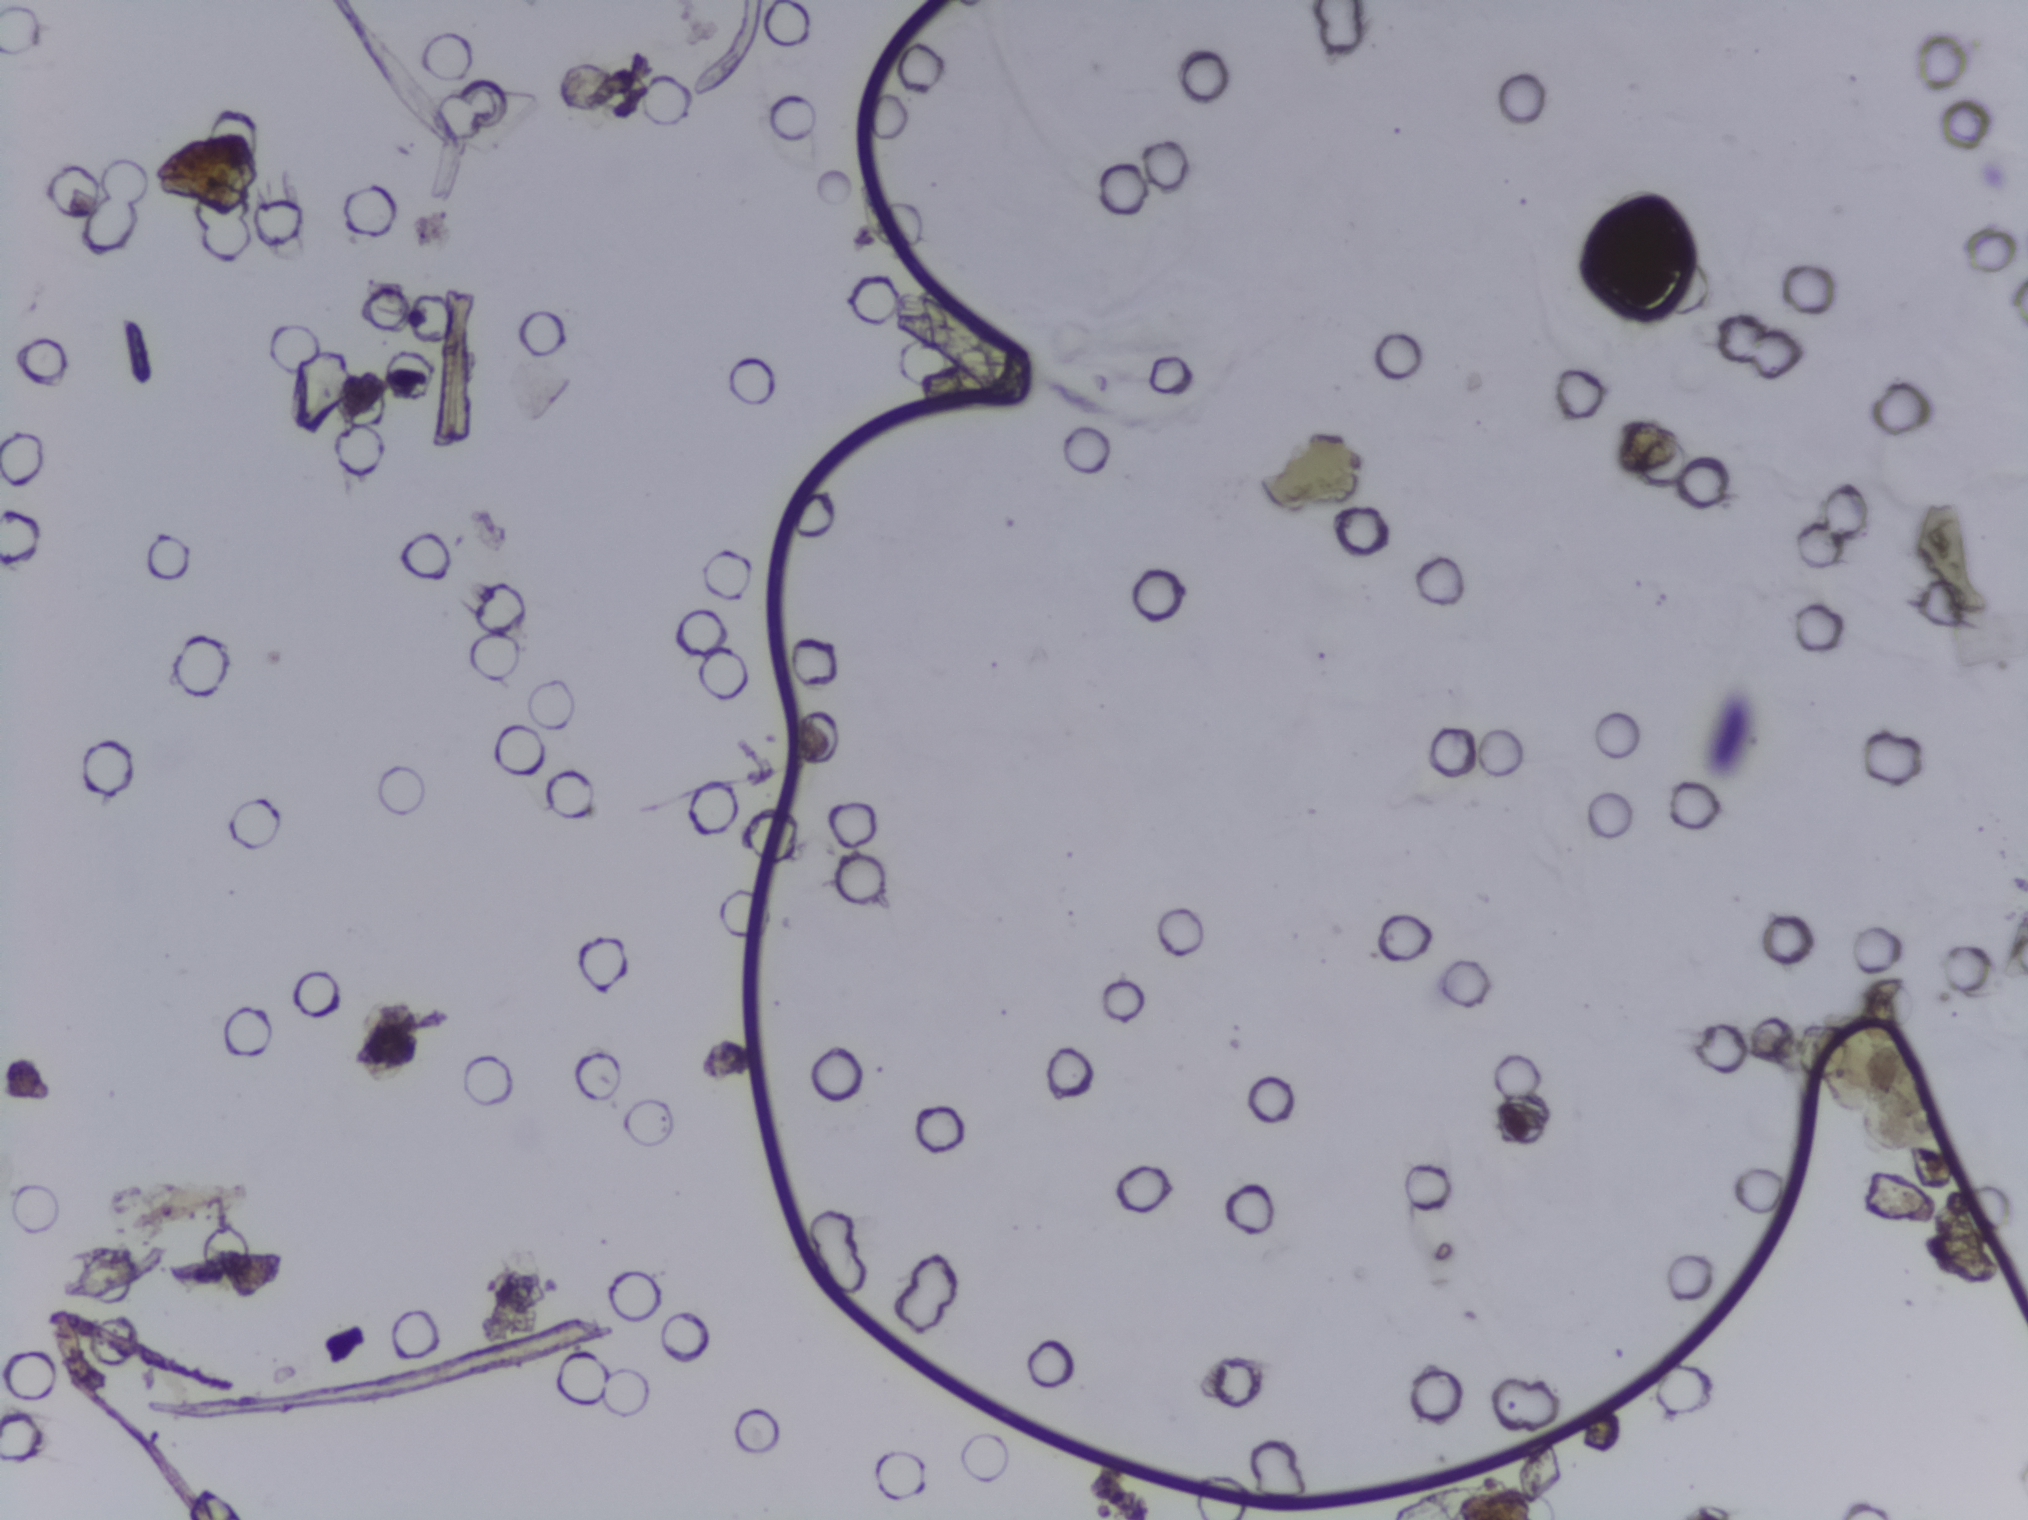
Photomicrograph of a urine filtration membrane, 4× objective.
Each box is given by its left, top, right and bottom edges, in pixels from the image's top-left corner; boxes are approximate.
The expert annotation outlines no Schistosoma egg in this image.